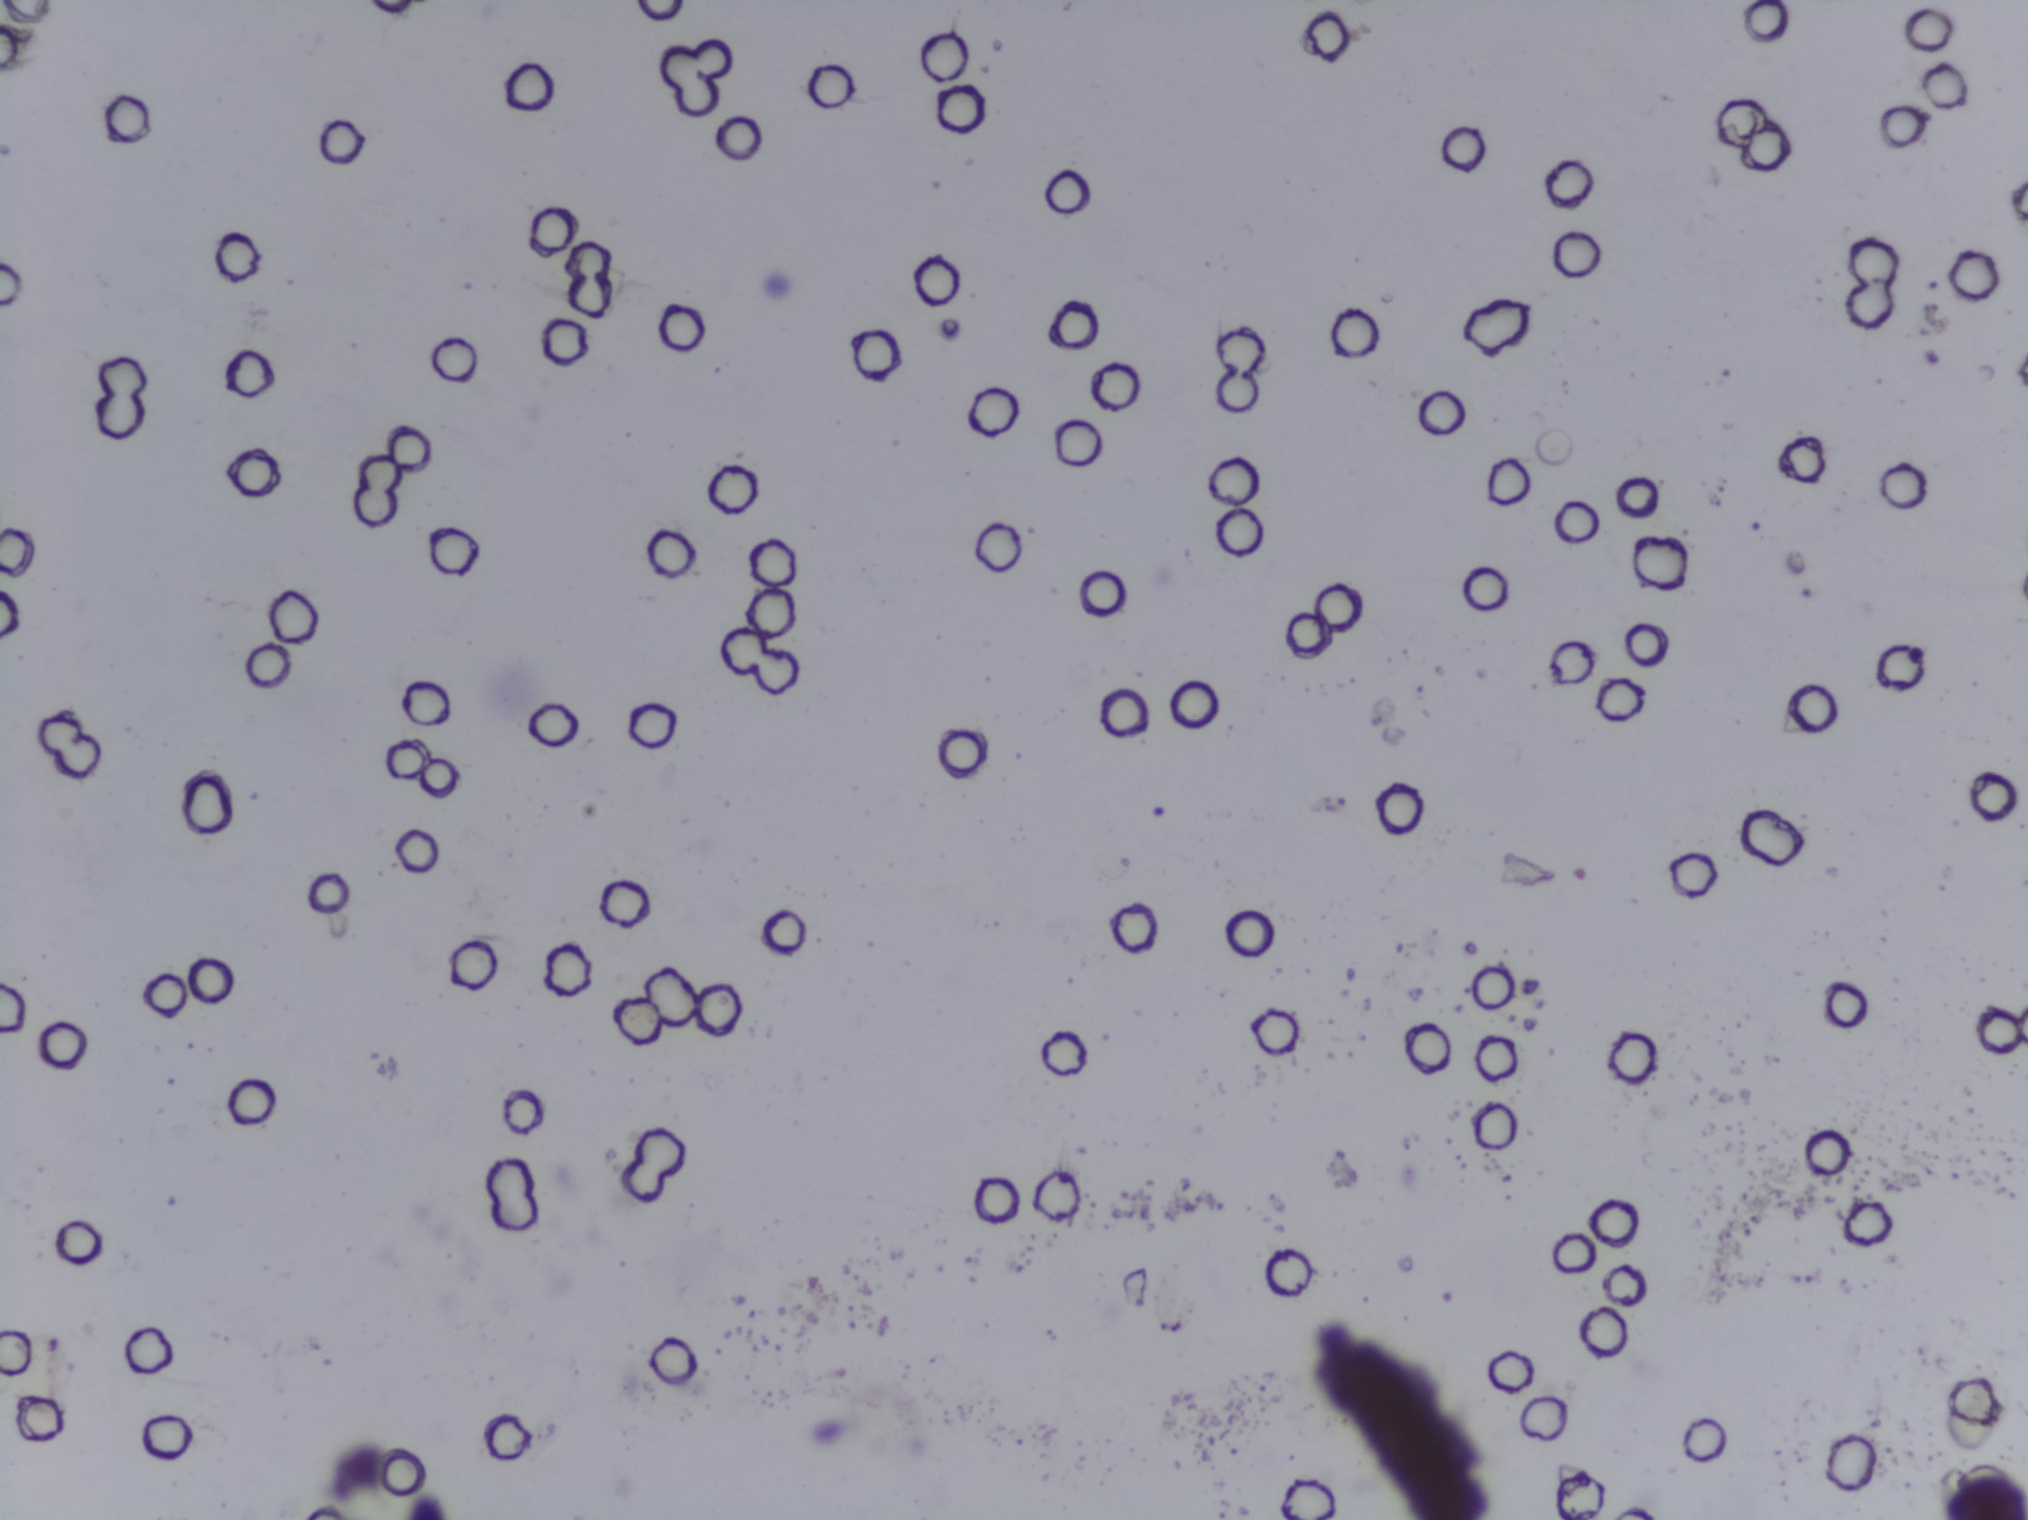
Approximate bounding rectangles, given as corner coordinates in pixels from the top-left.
Schistosoma eggs: none outlined.
Urine filtration membrane under a 4× objective, photographed by an automated digital microscope. Field of view: about 1.5 mm wide and 1.1 mm high.